Urine filter membrane photographed through a 4× microscope objective. Field of view: about 1.5 mm wide and 1.1 mm high.
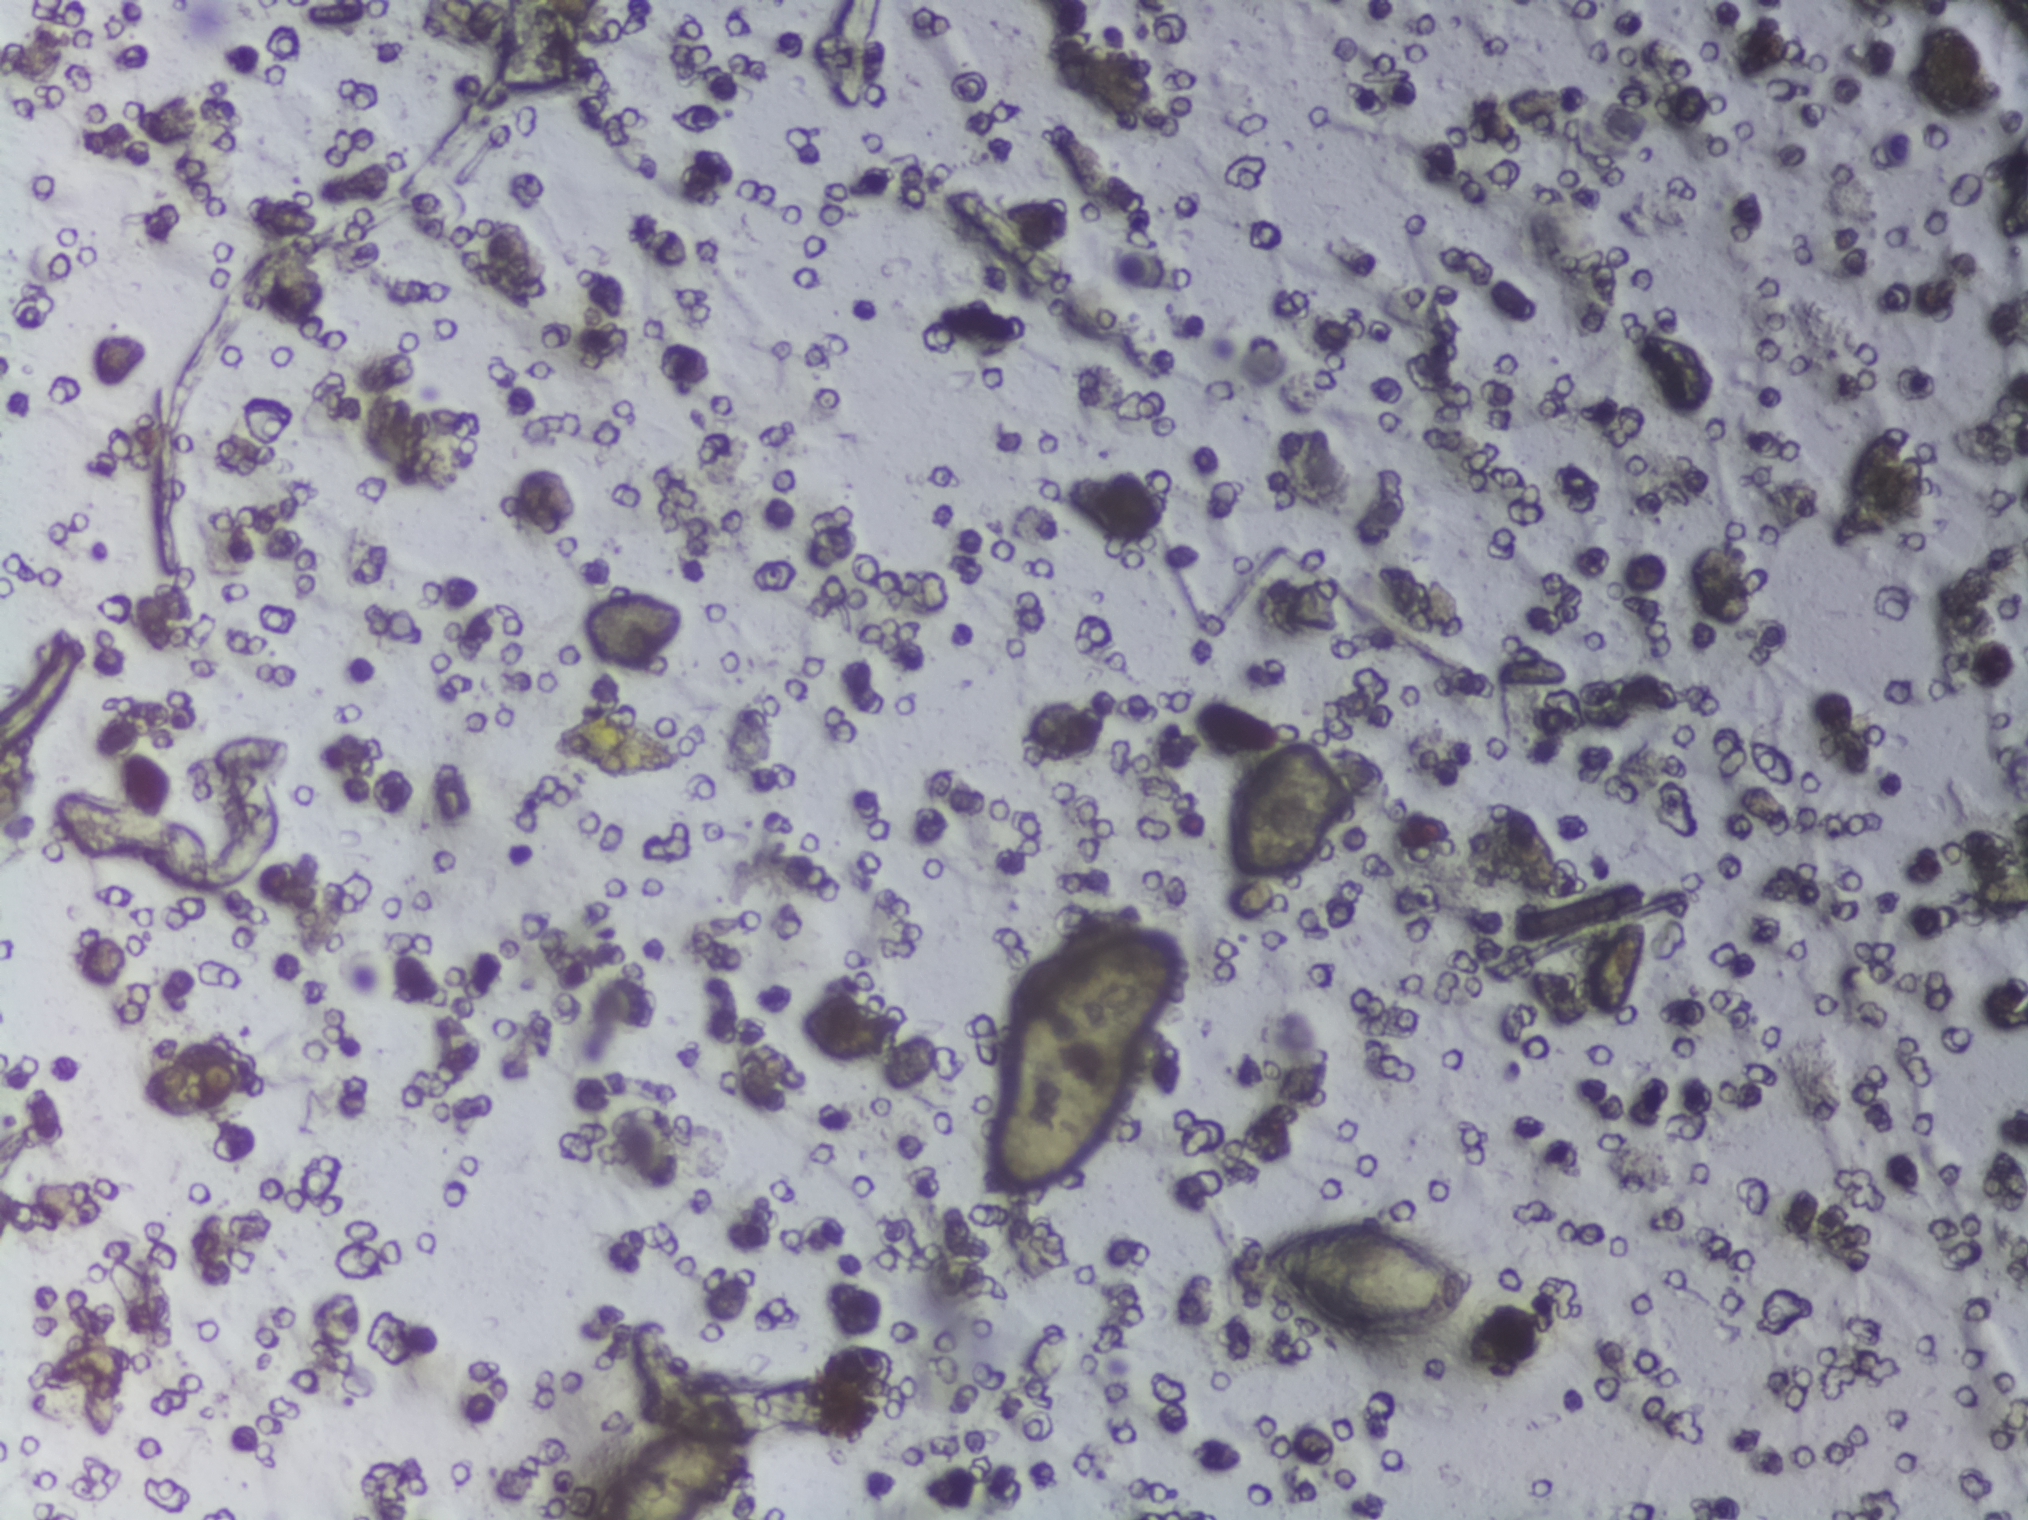
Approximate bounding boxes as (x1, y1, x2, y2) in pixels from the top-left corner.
Areas outlined as Schistosoma eggs, left to right:
1. (590, 1392, 748, 1519) (reaching the bottom edge of the frame)
2. (982, 926, 1186, 1198)
3. (1251, 1220, 1468, 1330)
About 2.0% of the image's pixels are marked (the marked pixels themselves, not the boxes around them). An outlined area can hold more than one egg.